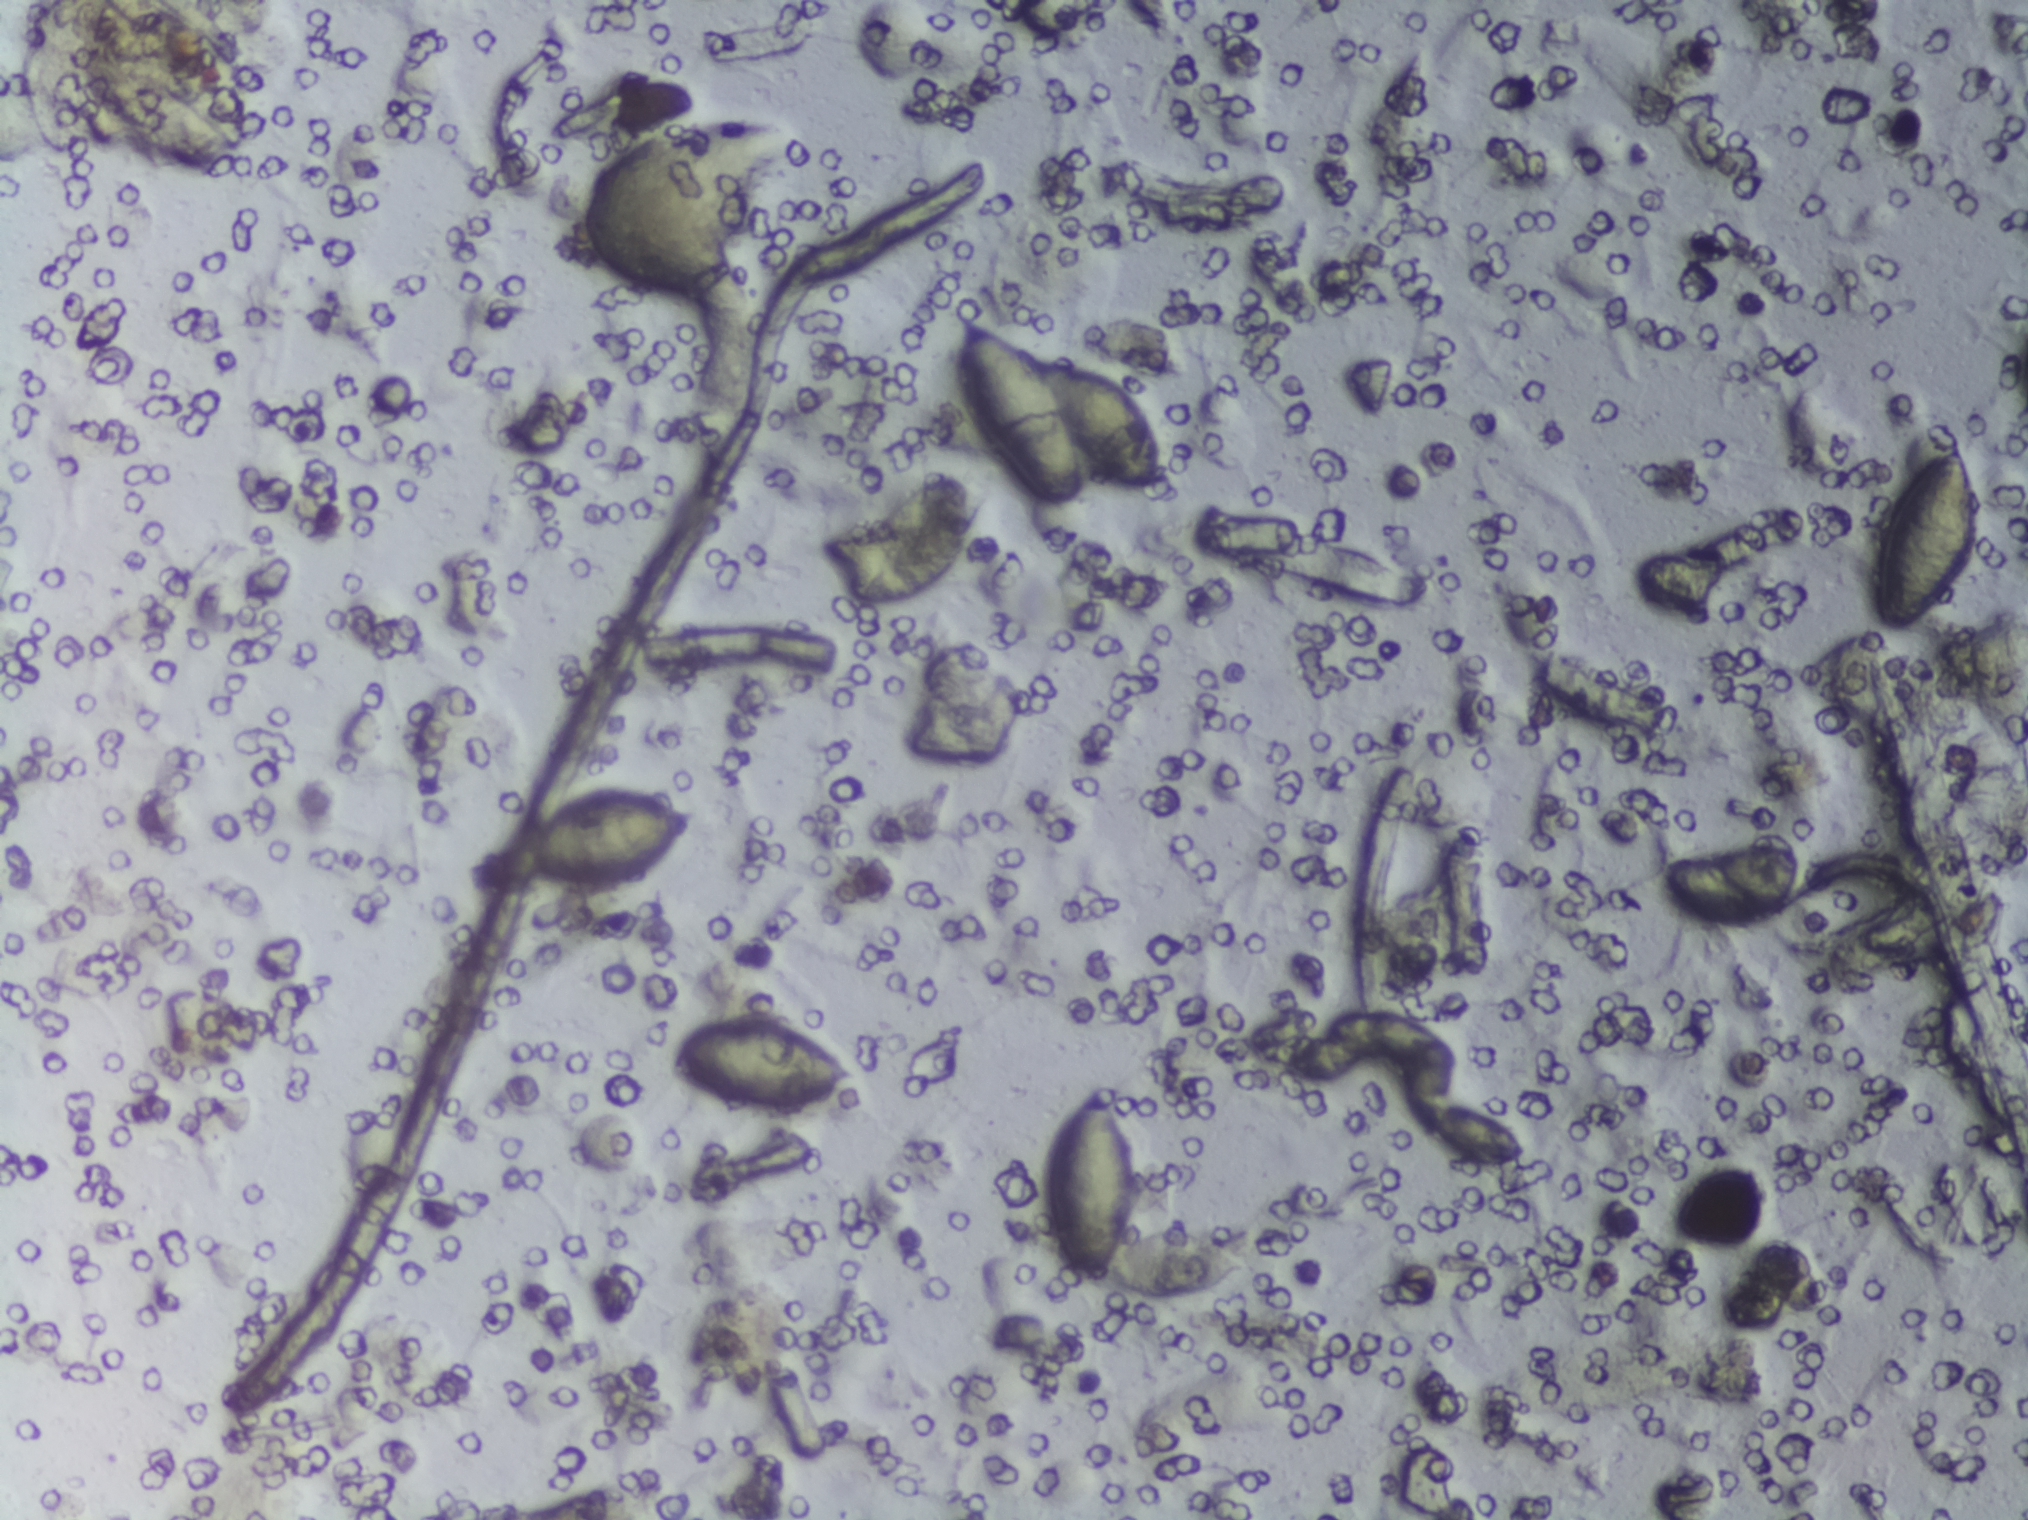
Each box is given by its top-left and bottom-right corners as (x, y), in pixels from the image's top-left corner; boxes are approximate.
Schistosoma eggs, outlined areas: top-left (505, 787), bottom-right (698, 885); top-left (672, 1013), bottom-right (855, 1113); top-left (841, 477), bottom-right (974, 611); top-left (955, 312), bottom-right (1160, 504); top-left (1043, 1087), bottom-right (1241, 1301); top-left (1426, 1102), bottom-right (1524, 1167); top-left (1661, 854), bottom-right (1793, 928); top-left (1869, 433), bottom-right (1977, 633). Eggs that touch can end up inside the same outlined area. A marked egg may occasionally be S. mansoni rather than S. haematobium.
One field of view of a urine filter membrane, 4× objective, 2028 × 1520 pixels.